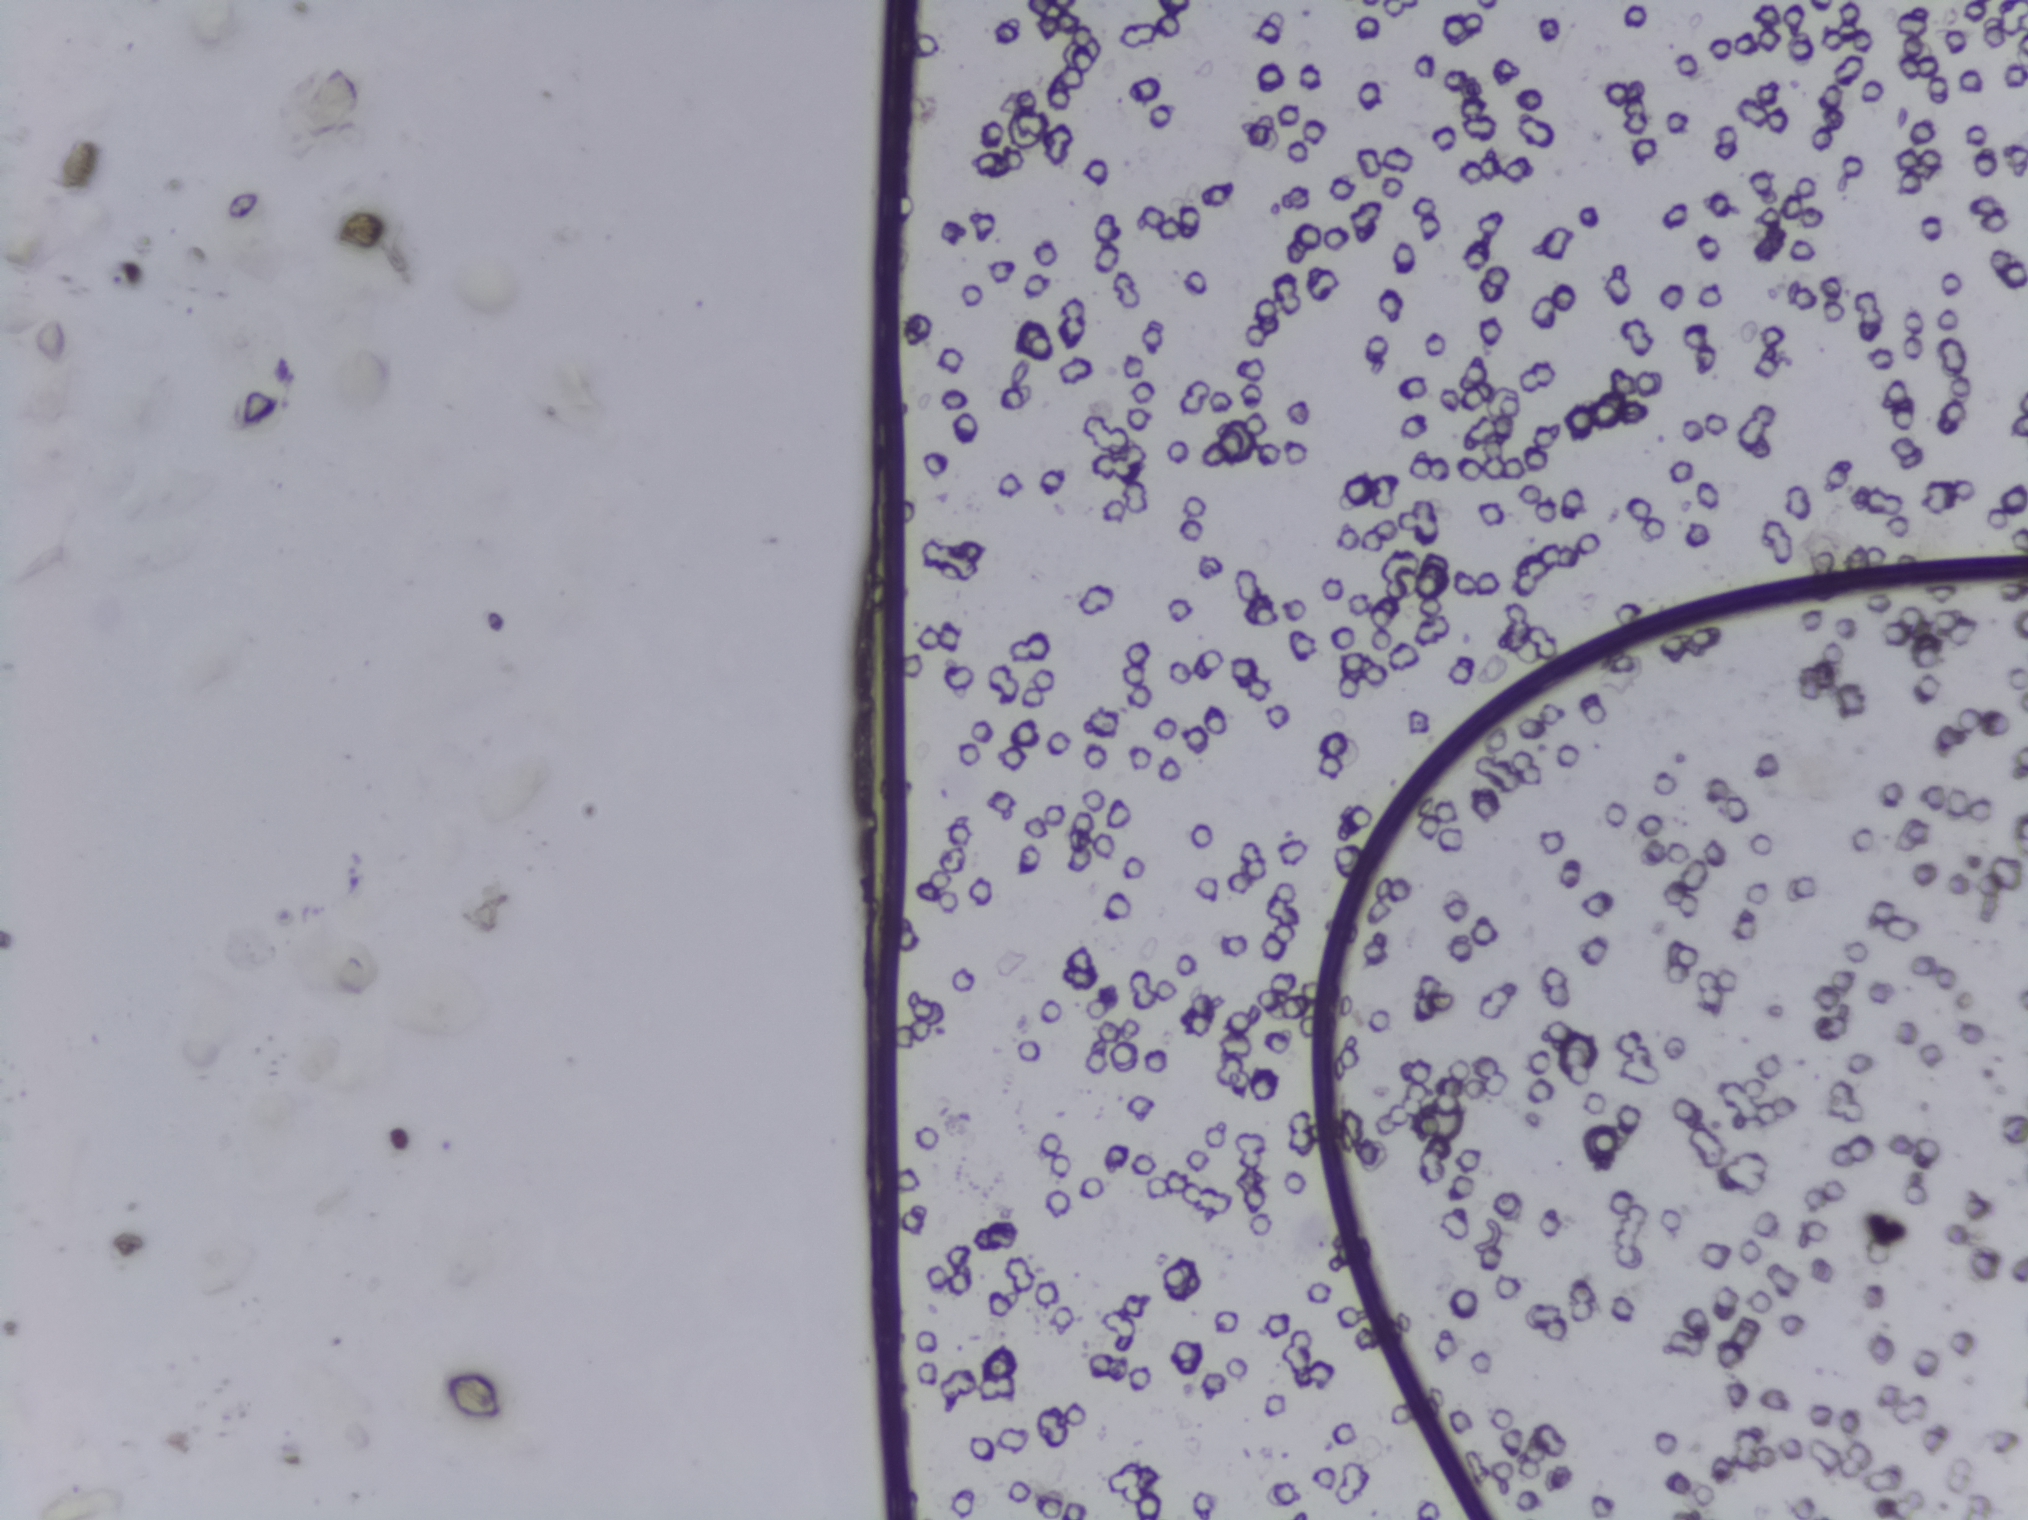
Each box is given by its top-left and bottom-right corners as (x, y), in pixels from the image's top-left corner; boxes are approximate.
The expert annotation outlines no Schistosoma egg in this image.
Urine filtration membrane under a 4× objective, photographed by an automated digital microscope.